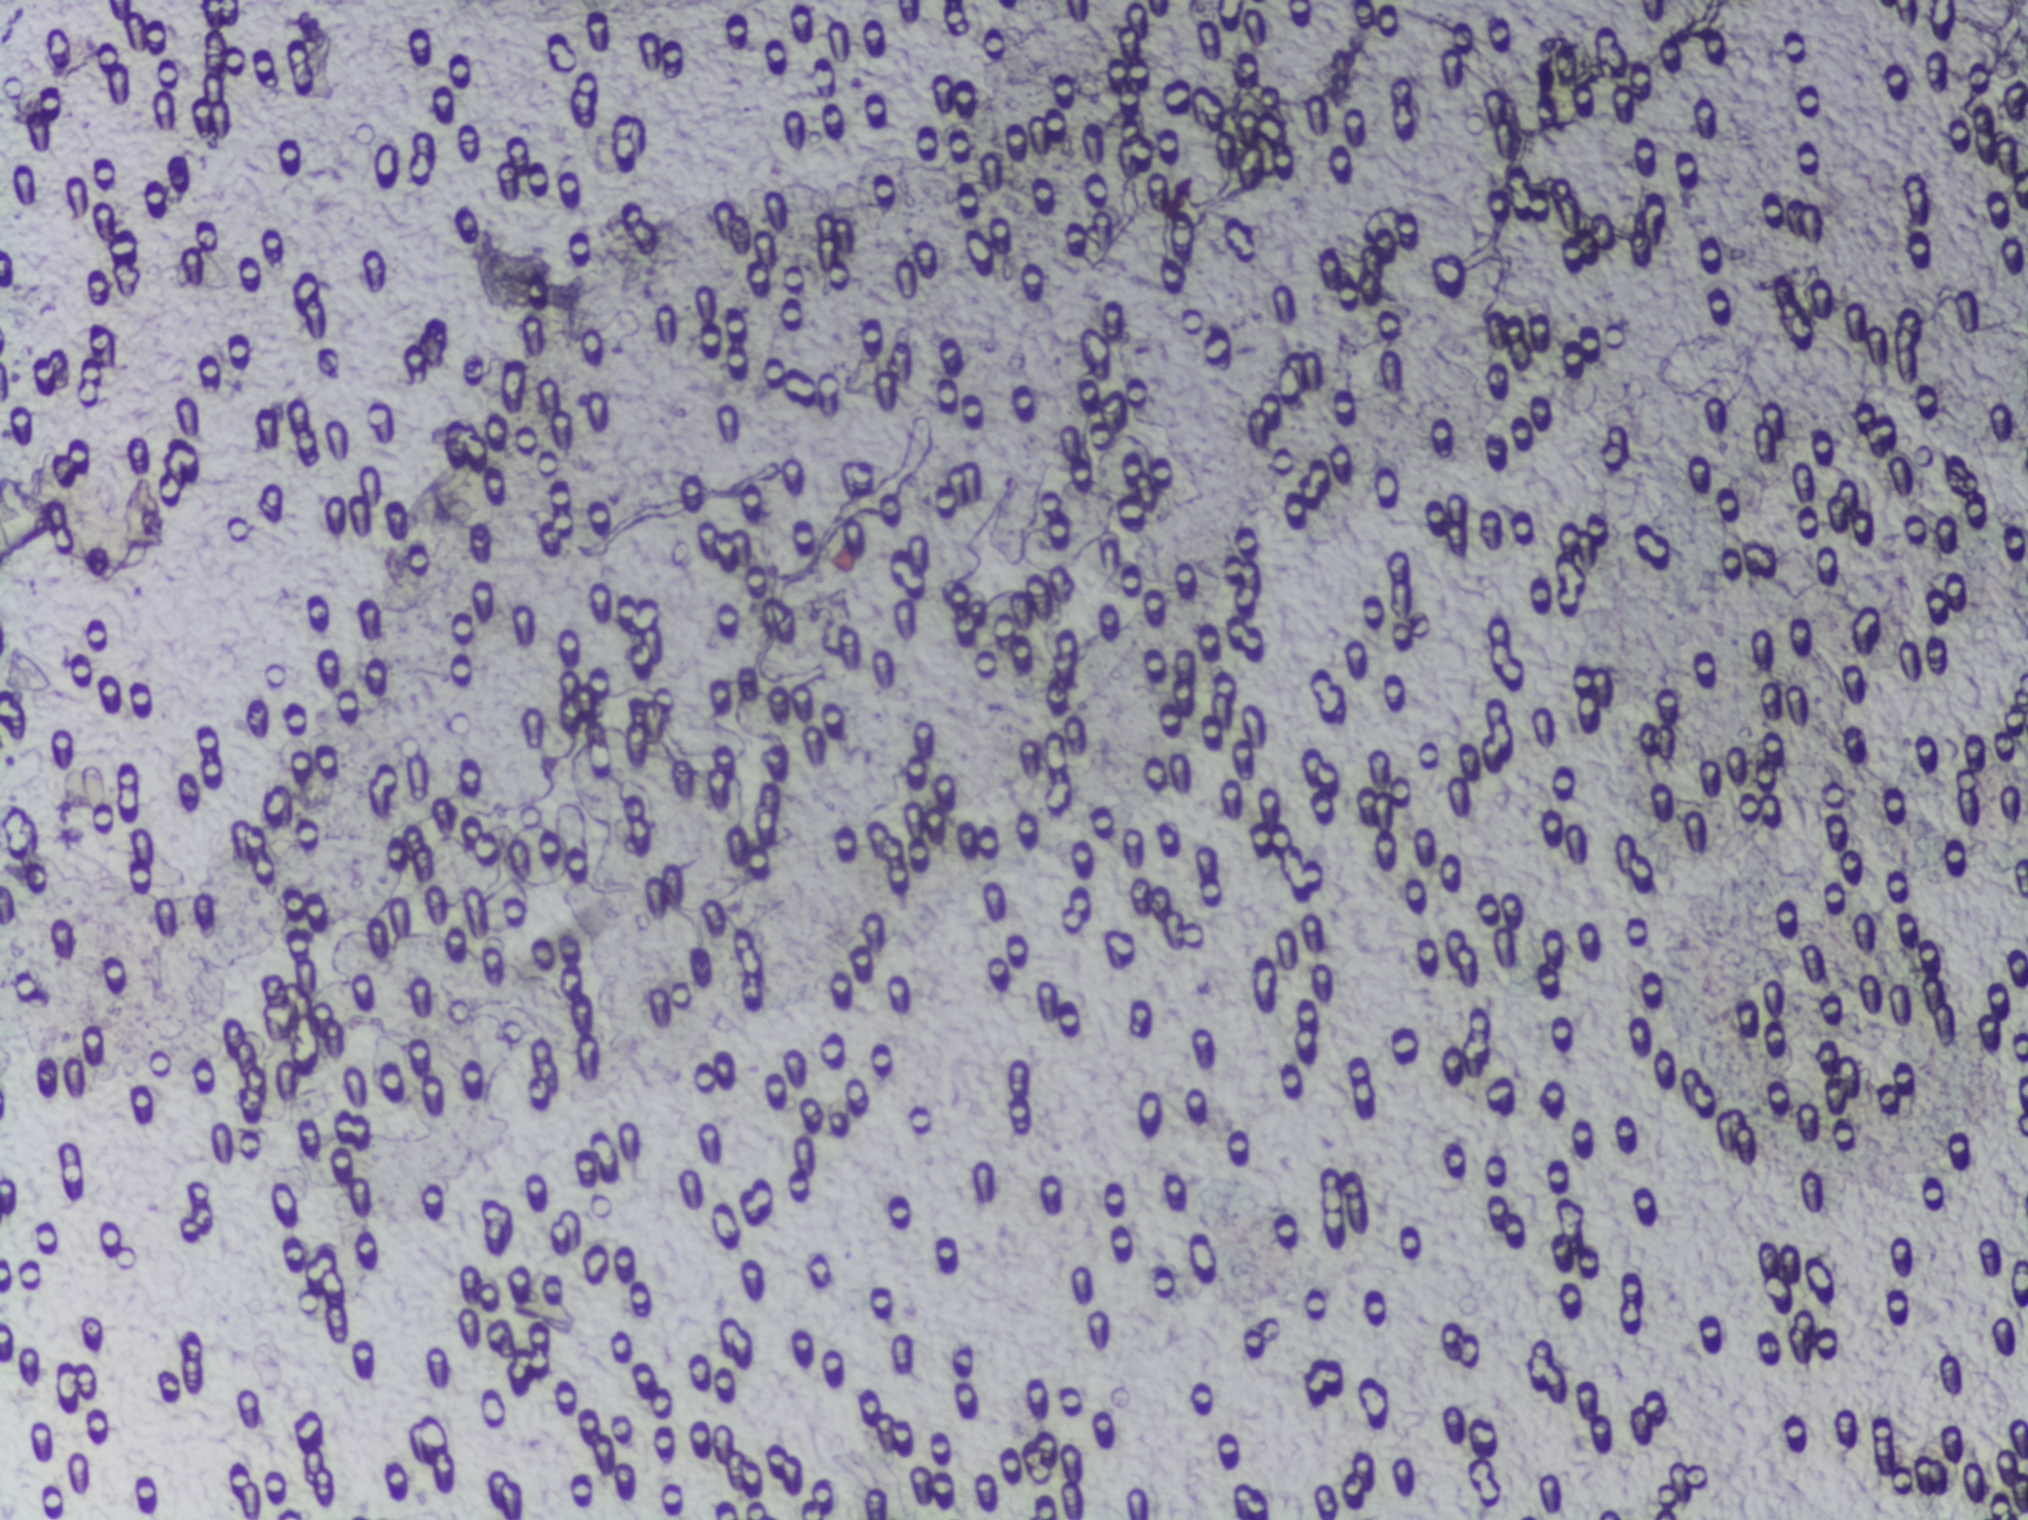
Microscope photograph (4× objective) of a membrane that a urine sample was filtered through. Field of view: about 1.5 mm wide and 1.1 mm high.
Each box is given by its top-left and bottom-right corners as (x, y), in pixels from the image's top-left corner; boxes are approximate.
The expert annotation marks no Schistosoma egg in this field of view.